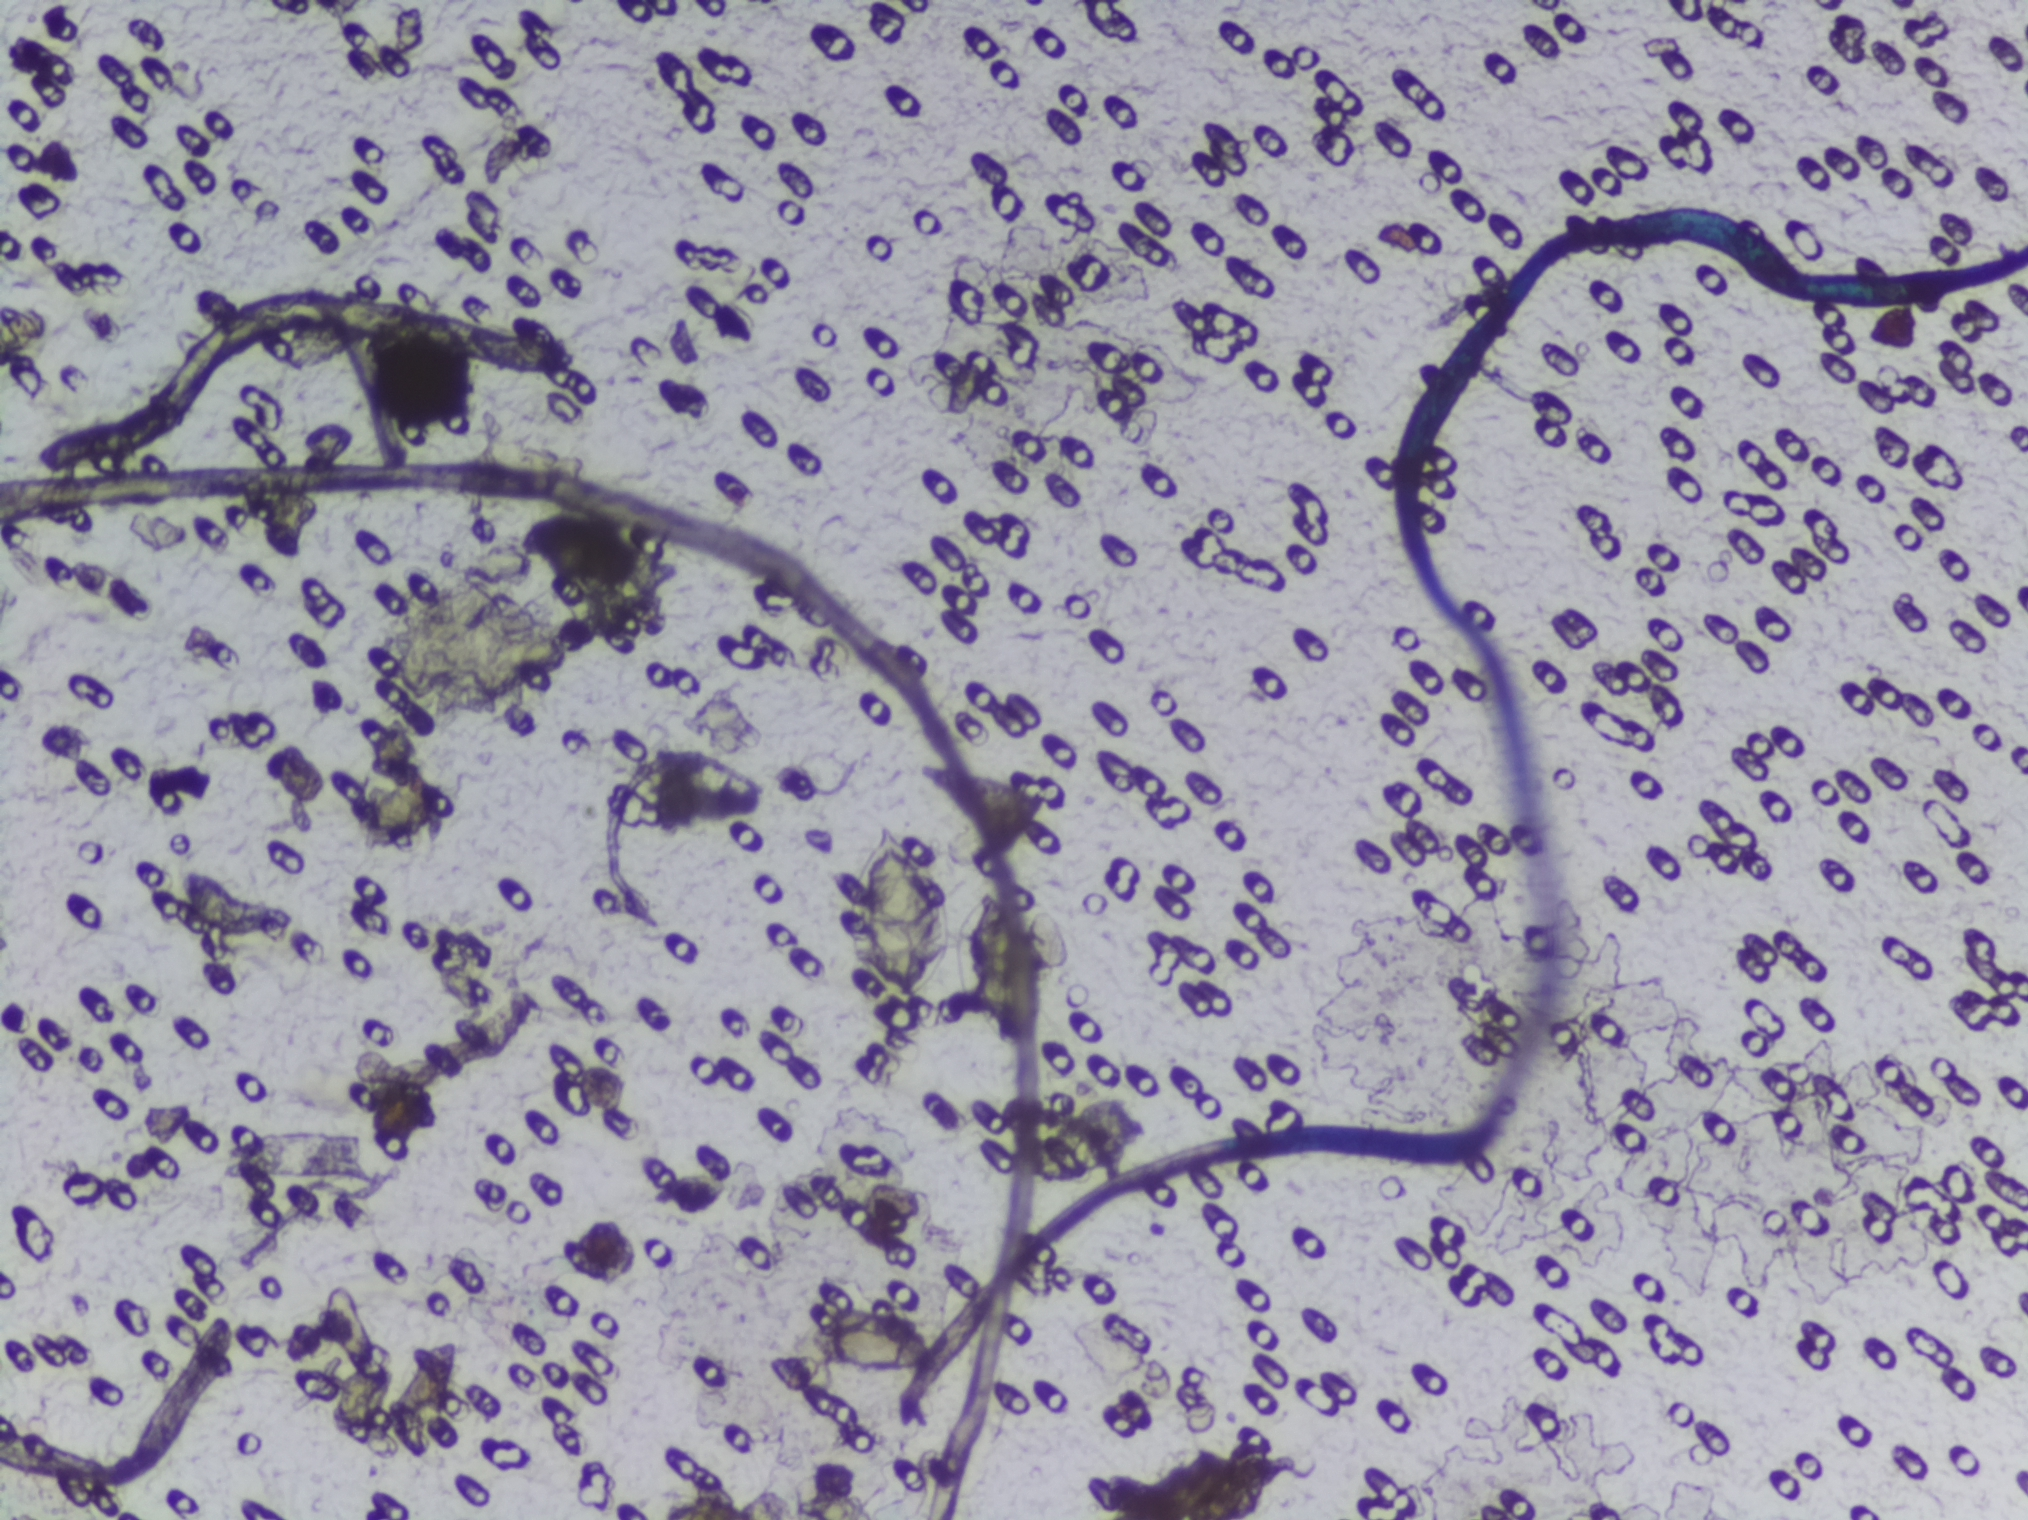
Urine filtration membrane under a 4× objective, photographed by an automated digital microscope.
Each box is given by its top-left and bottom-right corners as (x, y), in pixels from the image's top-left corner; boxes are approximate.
One area of this image is outlined as Schistosoma eggs: top-left (844, 811), bottom-right (1063, 1051). Eggs that touch can end up inside the same outlined area. A marked egg may occasionally be S. mansoni rather than S. haematobium.